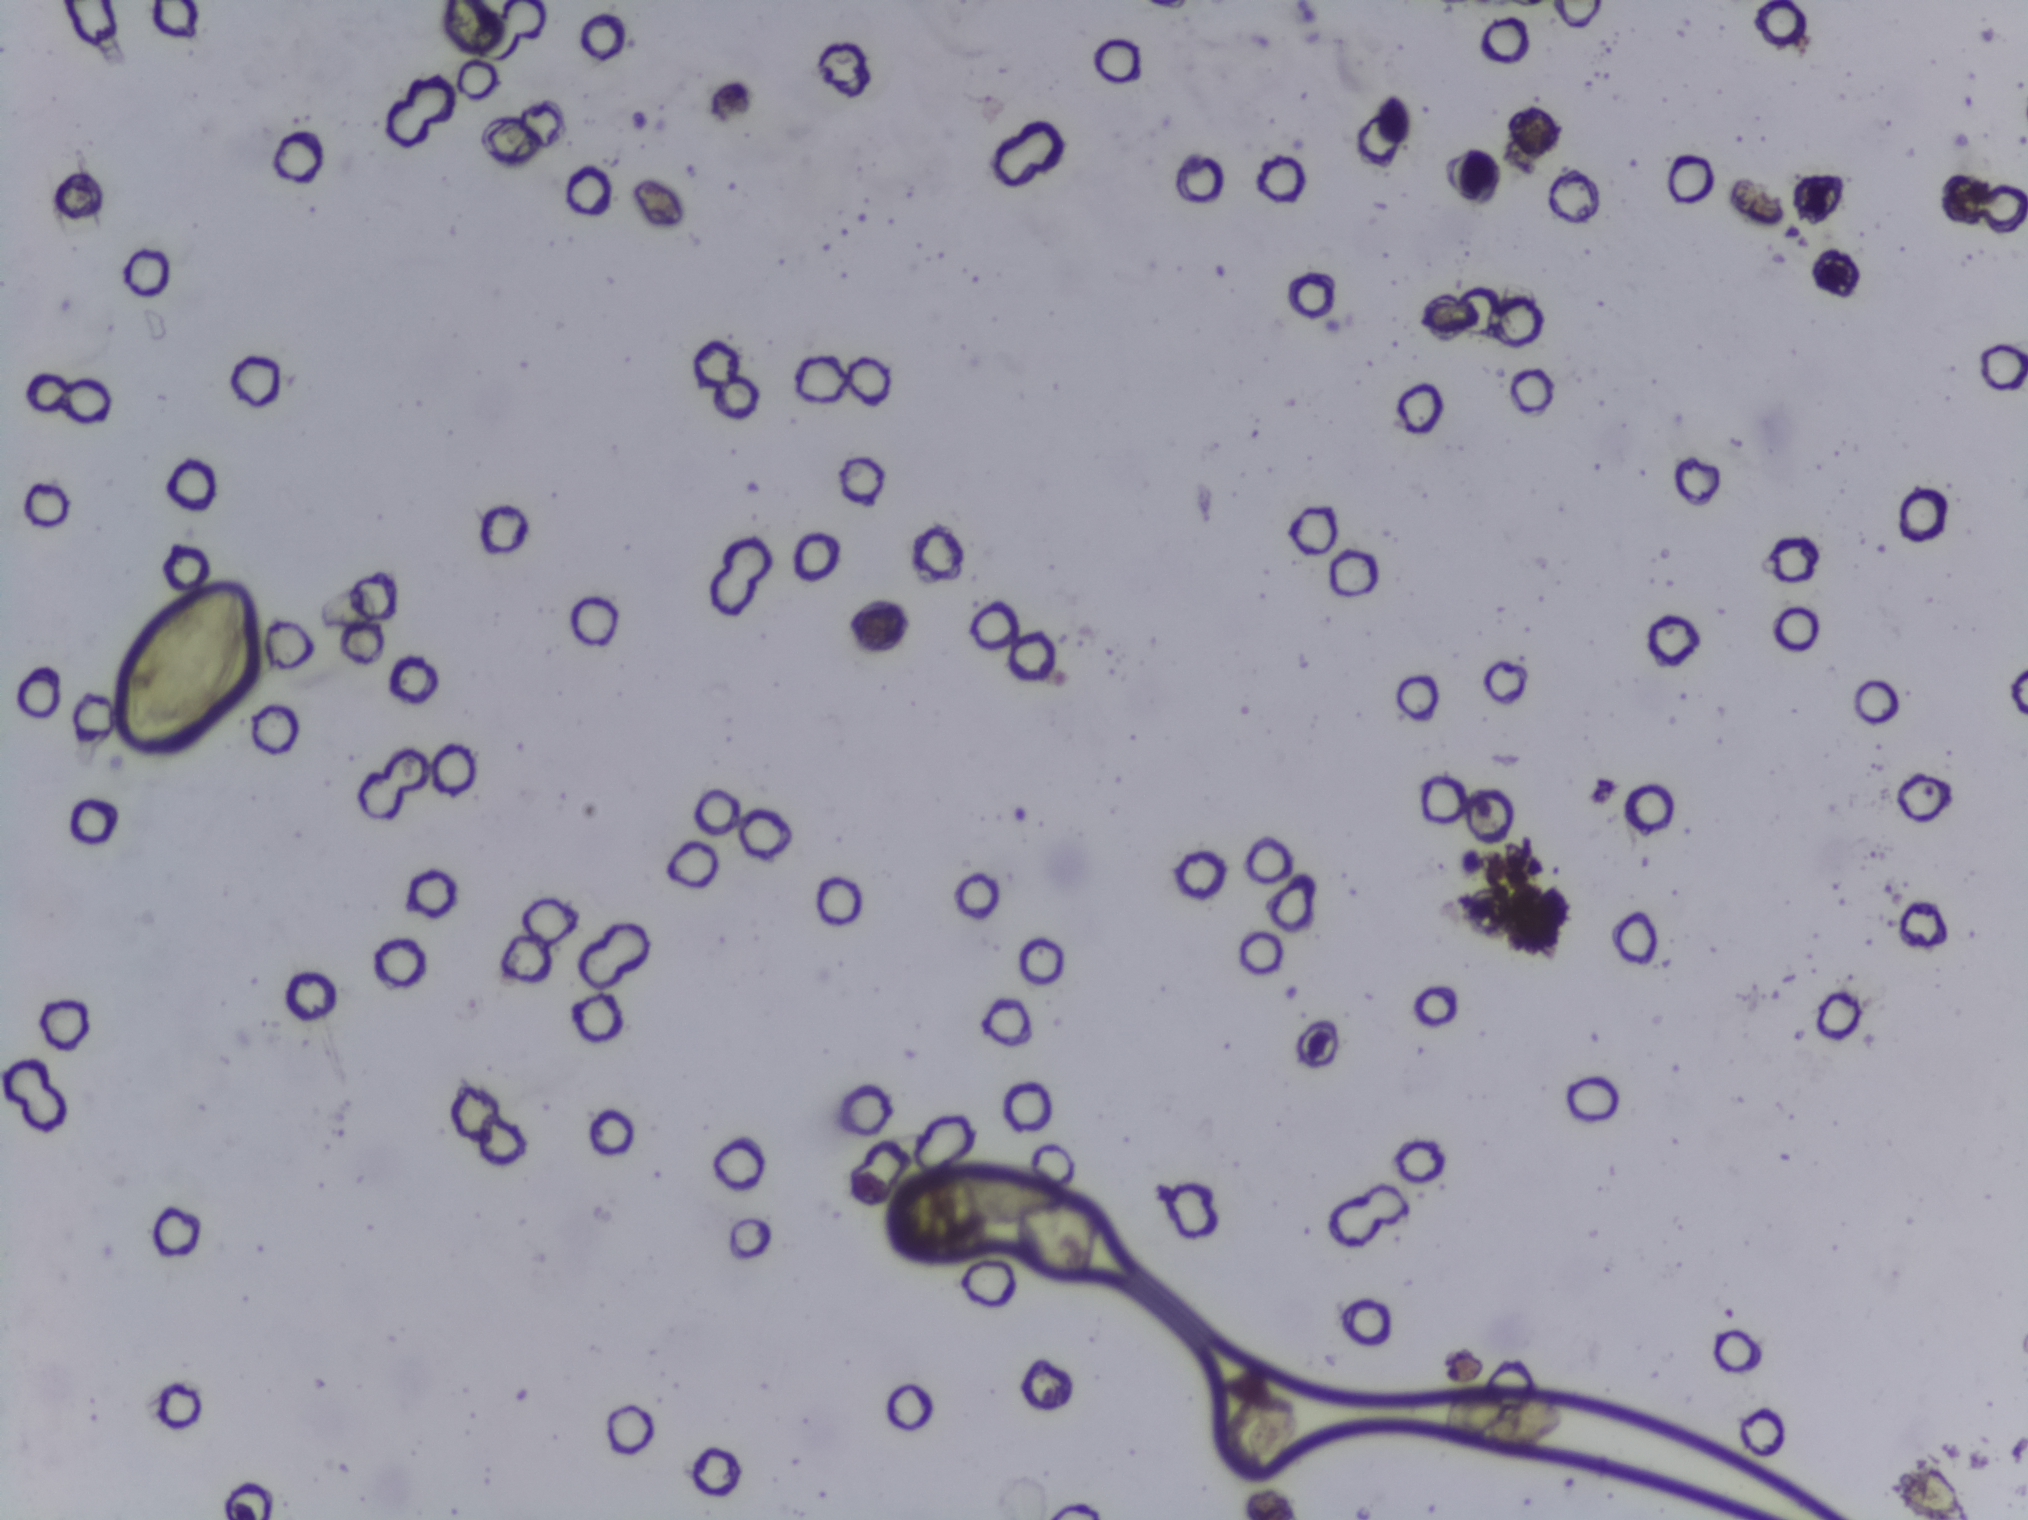
Urine filtration membrane under a 4× objective, photographed by an automated digital microscope. The field of view is about 1.5 mm × 1.1 mm.
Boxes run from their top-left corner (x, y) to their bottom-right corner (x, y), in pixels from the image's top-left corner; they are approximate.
Schistosoma egg areas, outlined: (112, 581) to (249, 751); (920, 1156) to (1068, 1229); (1435, 1378) to (1567, 1455). A single outlined area may contain several eggs.